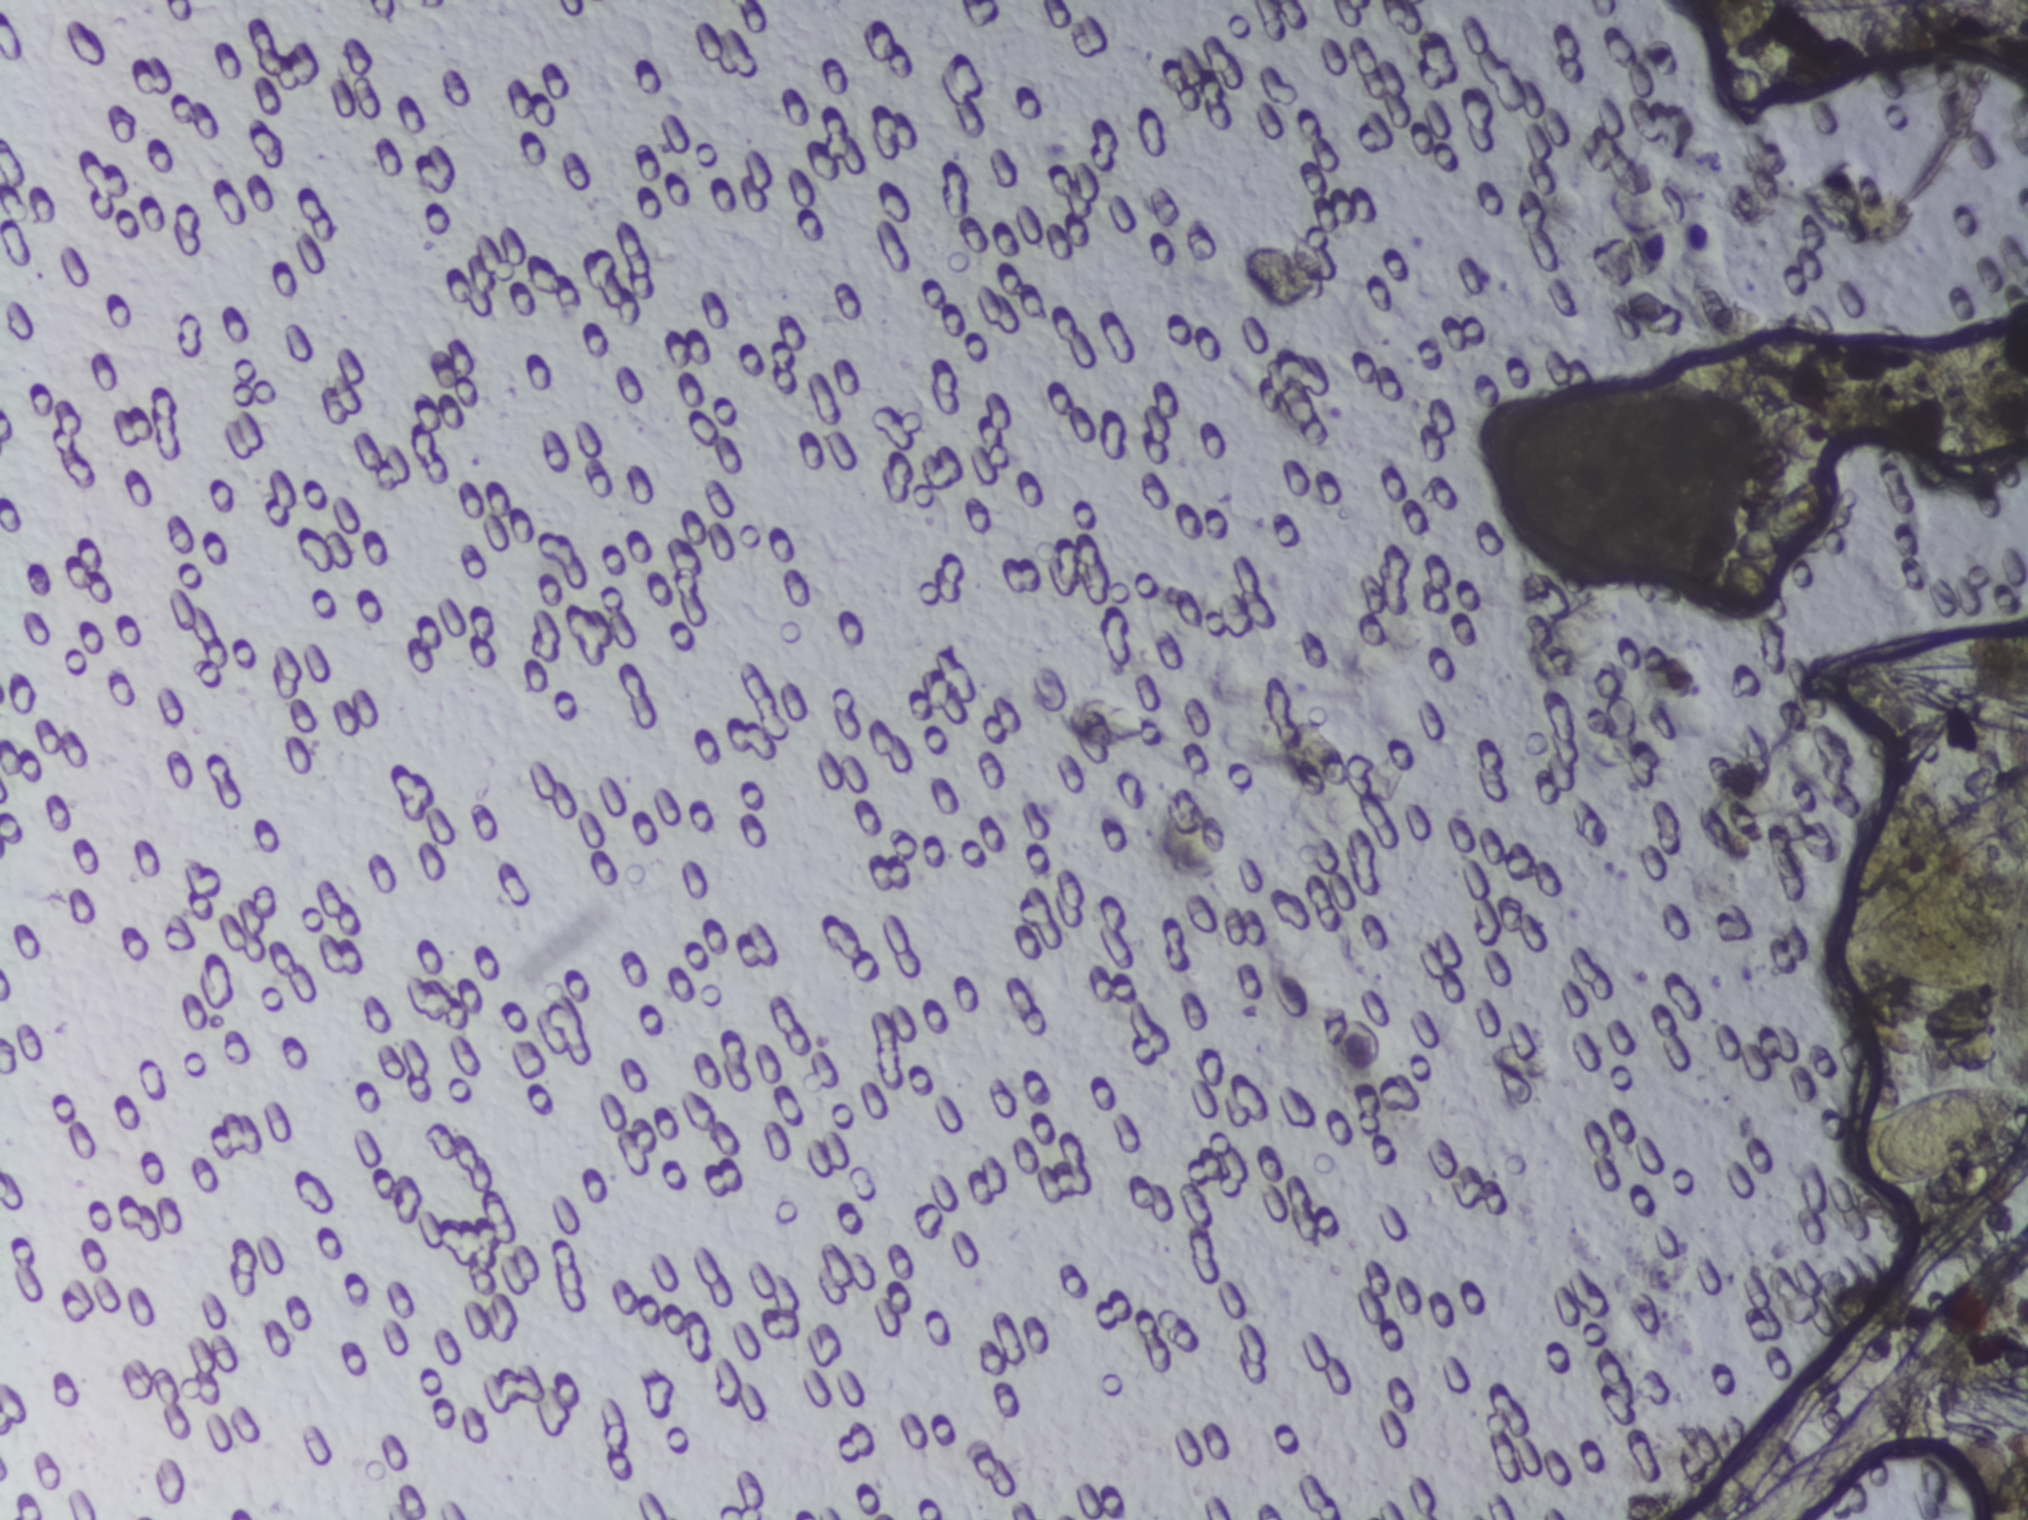
Photomicrograph of a urine filtration membrane, 4× objective.
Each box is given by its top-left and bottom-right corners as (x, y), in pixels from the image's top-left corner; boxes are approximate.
Outlined Schistosoma egg areas, left to right:
1. top-left (1736, 483), bottom-right (1834, 561)
2. top-left (1849, 1085), bottom-right (2025, 1190)
Marked pixels, not the boxes around them: about 0.6% of the image. An outlined area can hold more than one egg.